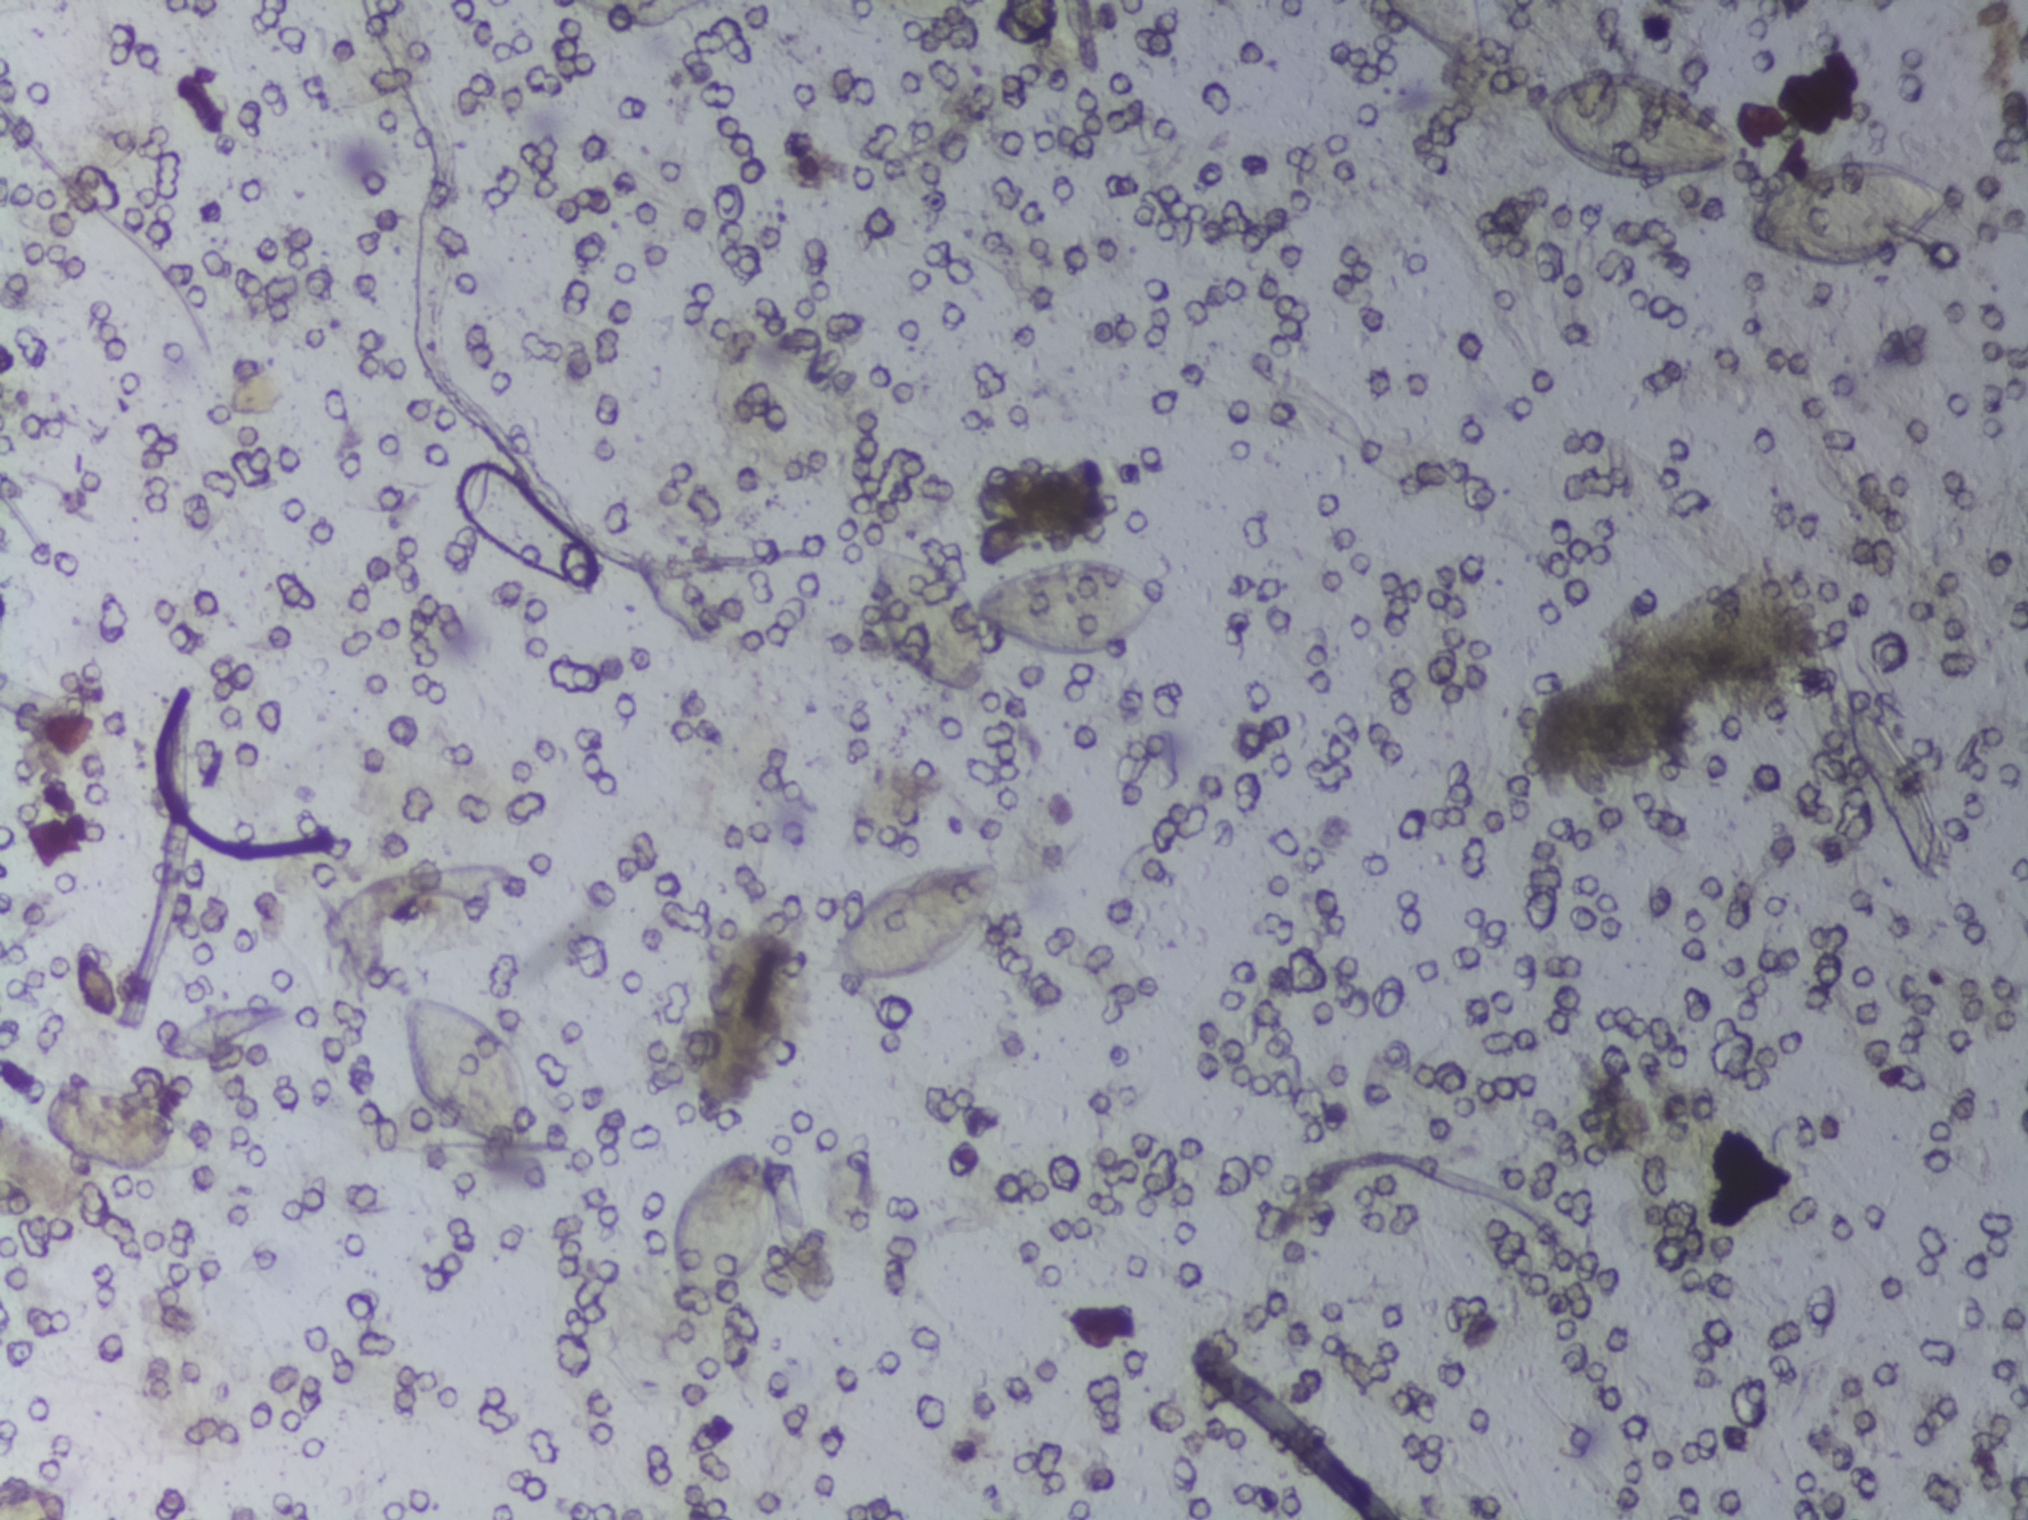
Photomicrograph of a urine filtration membrane, 4× objective.
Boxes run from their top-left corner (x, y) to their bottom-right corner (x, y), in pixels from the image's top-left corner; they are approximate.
The expert annotation outlines Schistosoma eggs at (8, 1077) to (209, 1179); (398, 992) to (537, 1161); (668, 1150) to (774, 1315); (813, 859) to (1003, 981); (866, 541) to (1175, 700); (1369, 0) to (1488, 81) (reaching the top edge of the frame); (1523, 66) to (1741, 184); (1742, 156) to (1953, 271). Eggs that touch can end up inside the same outlined area.